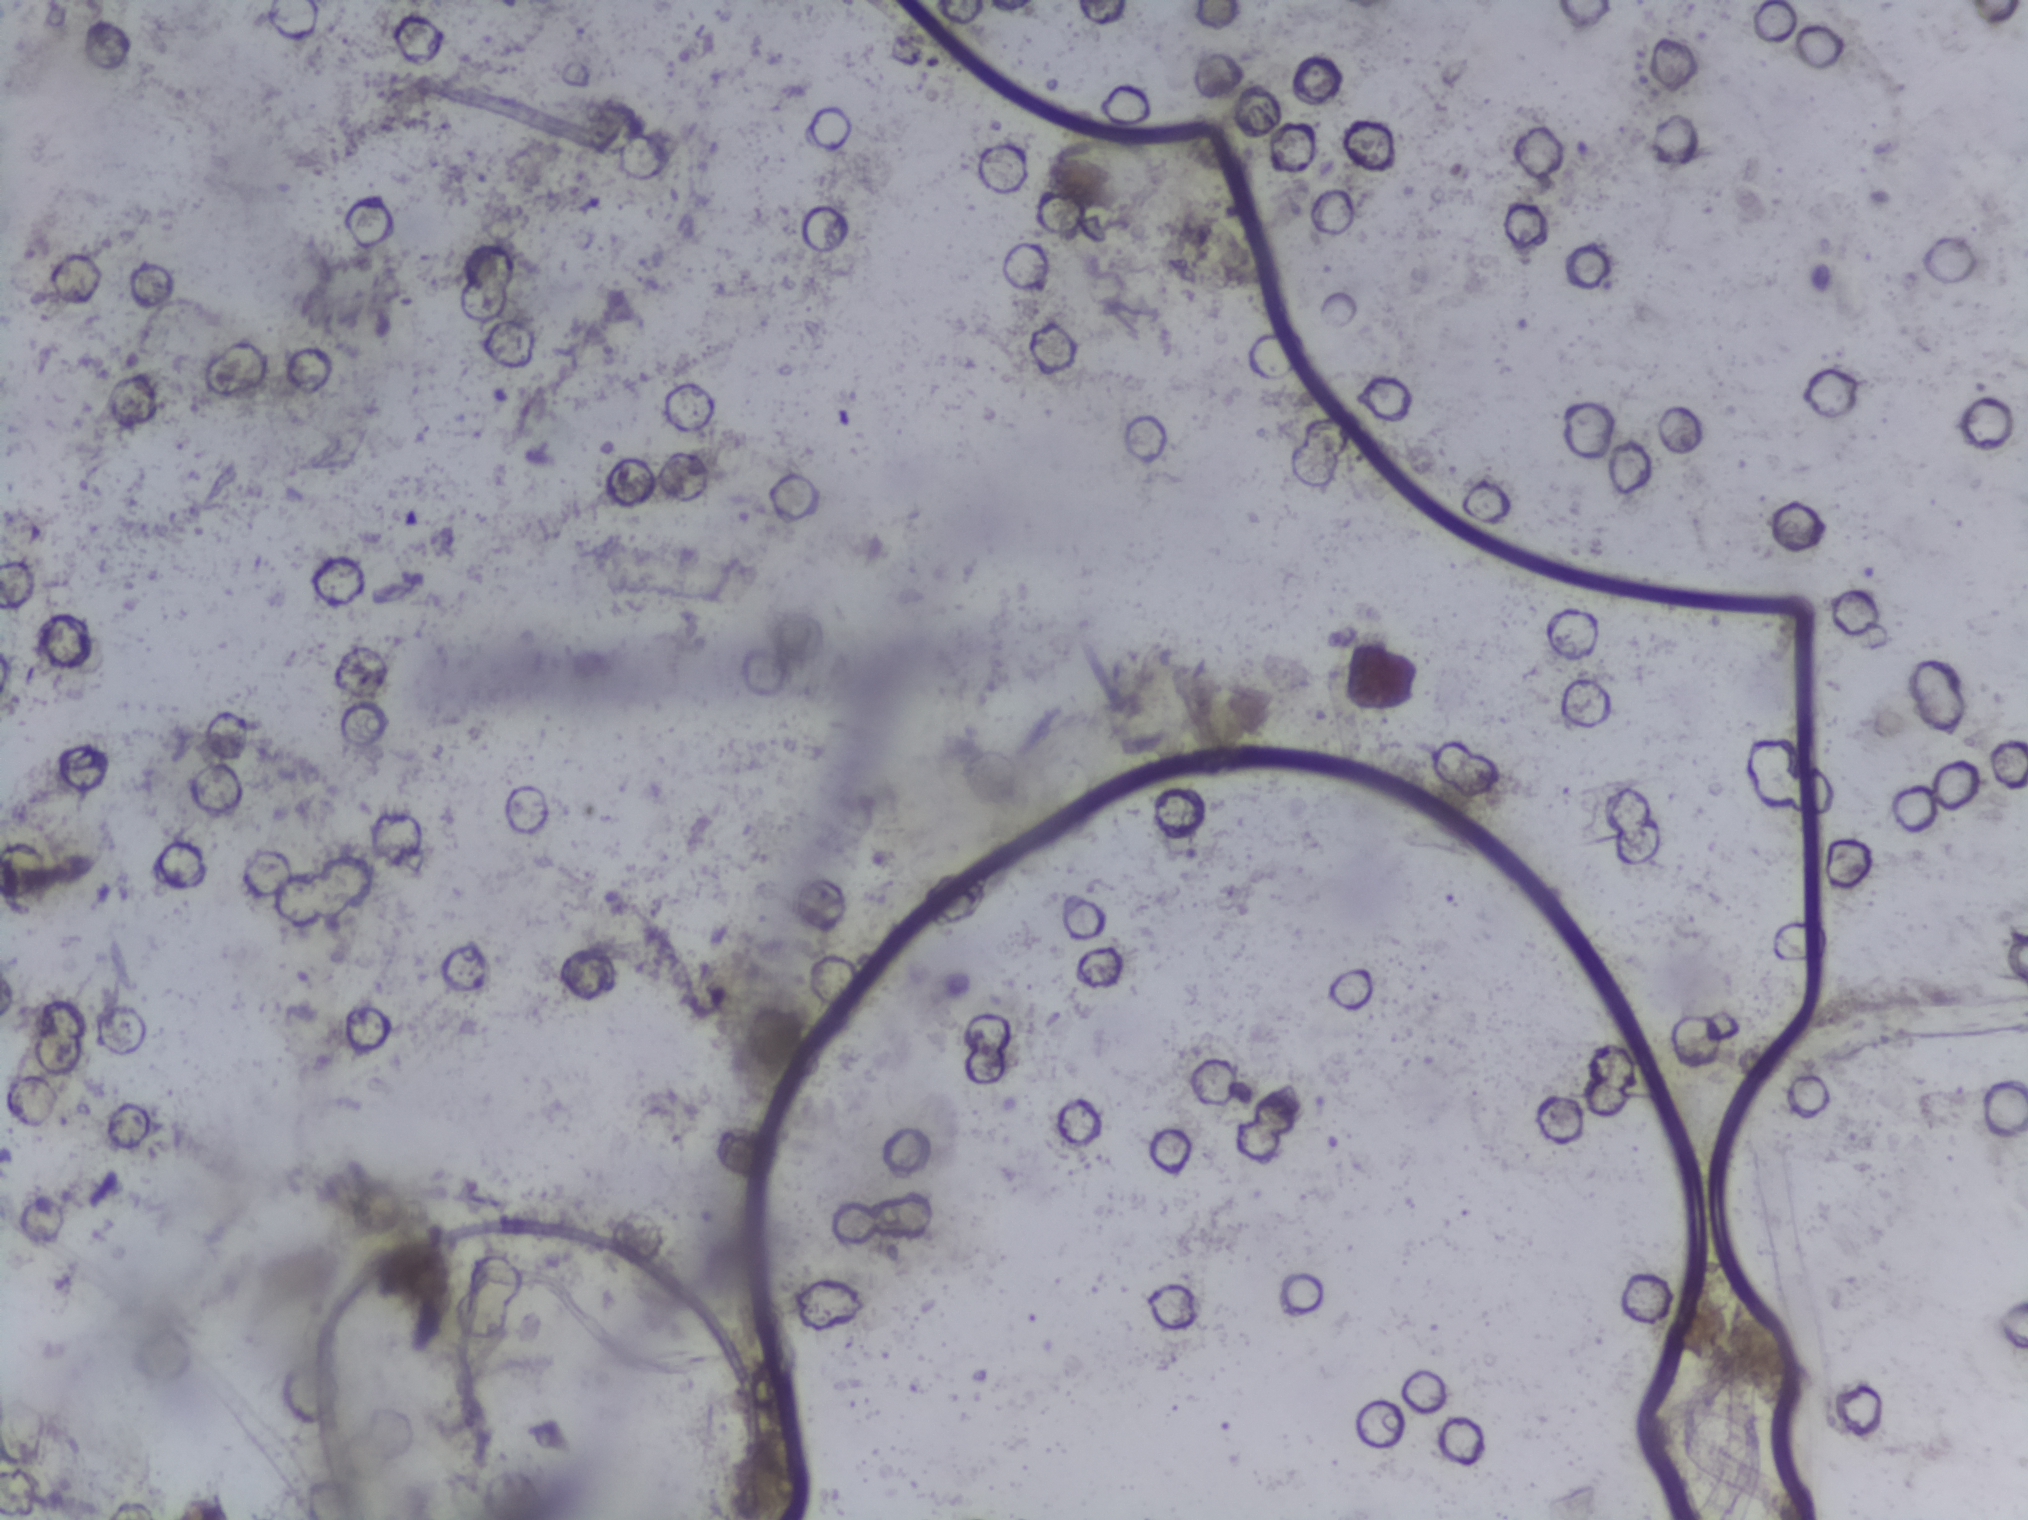
Photograph from an automated digital microscope: urine filter membrane, 4× objective.
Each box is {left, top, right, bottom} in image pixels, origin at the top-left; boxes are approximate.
The expert annotation outlines no Schistosoma egg in this image.